Urine filtration membrane under a 4× objective, photographed by an automated digital microscope.
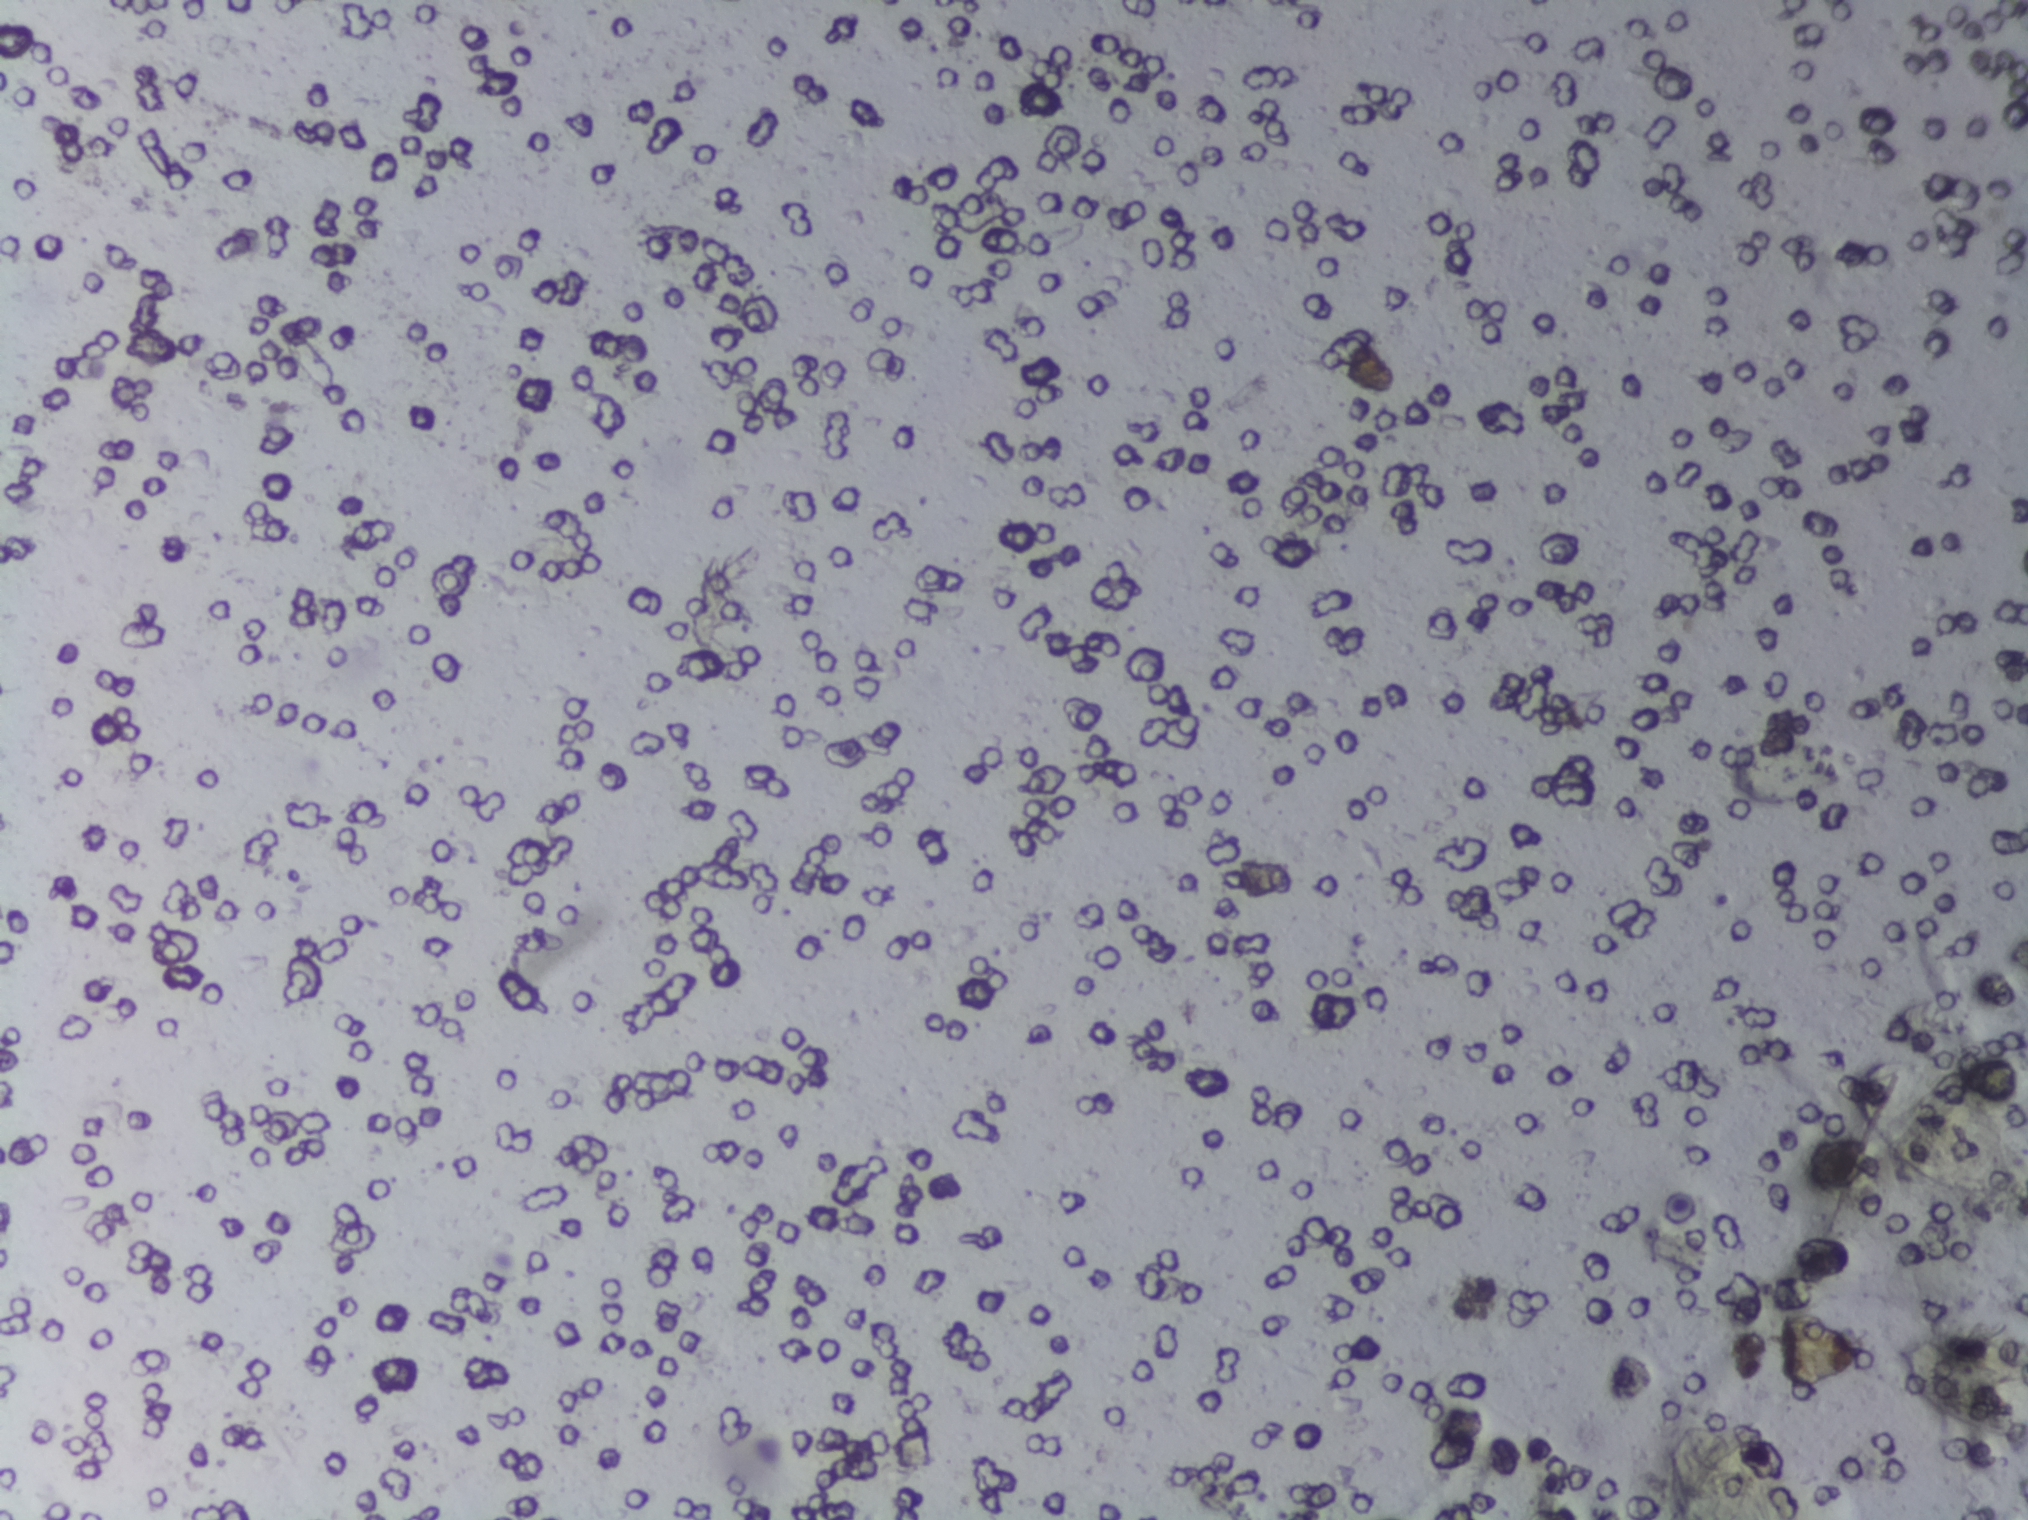
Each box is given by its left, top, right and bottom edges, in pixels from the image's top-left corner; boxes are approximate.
Schistosoma eggs are outlined in the expert annotation at (left=1850, top=1051, right=2024, bottom=1201) and (left=1891, top=1331, right=2027, bottom=1442) (reaching the right edge of the frame) (left to right). The marked pixels themselves, not the boxes around them, cover about 1.0% of the image. An outlined area can hold more than one egg. Any one outlined egg may, rarely, be S. mansoni rather than S. haematobium.